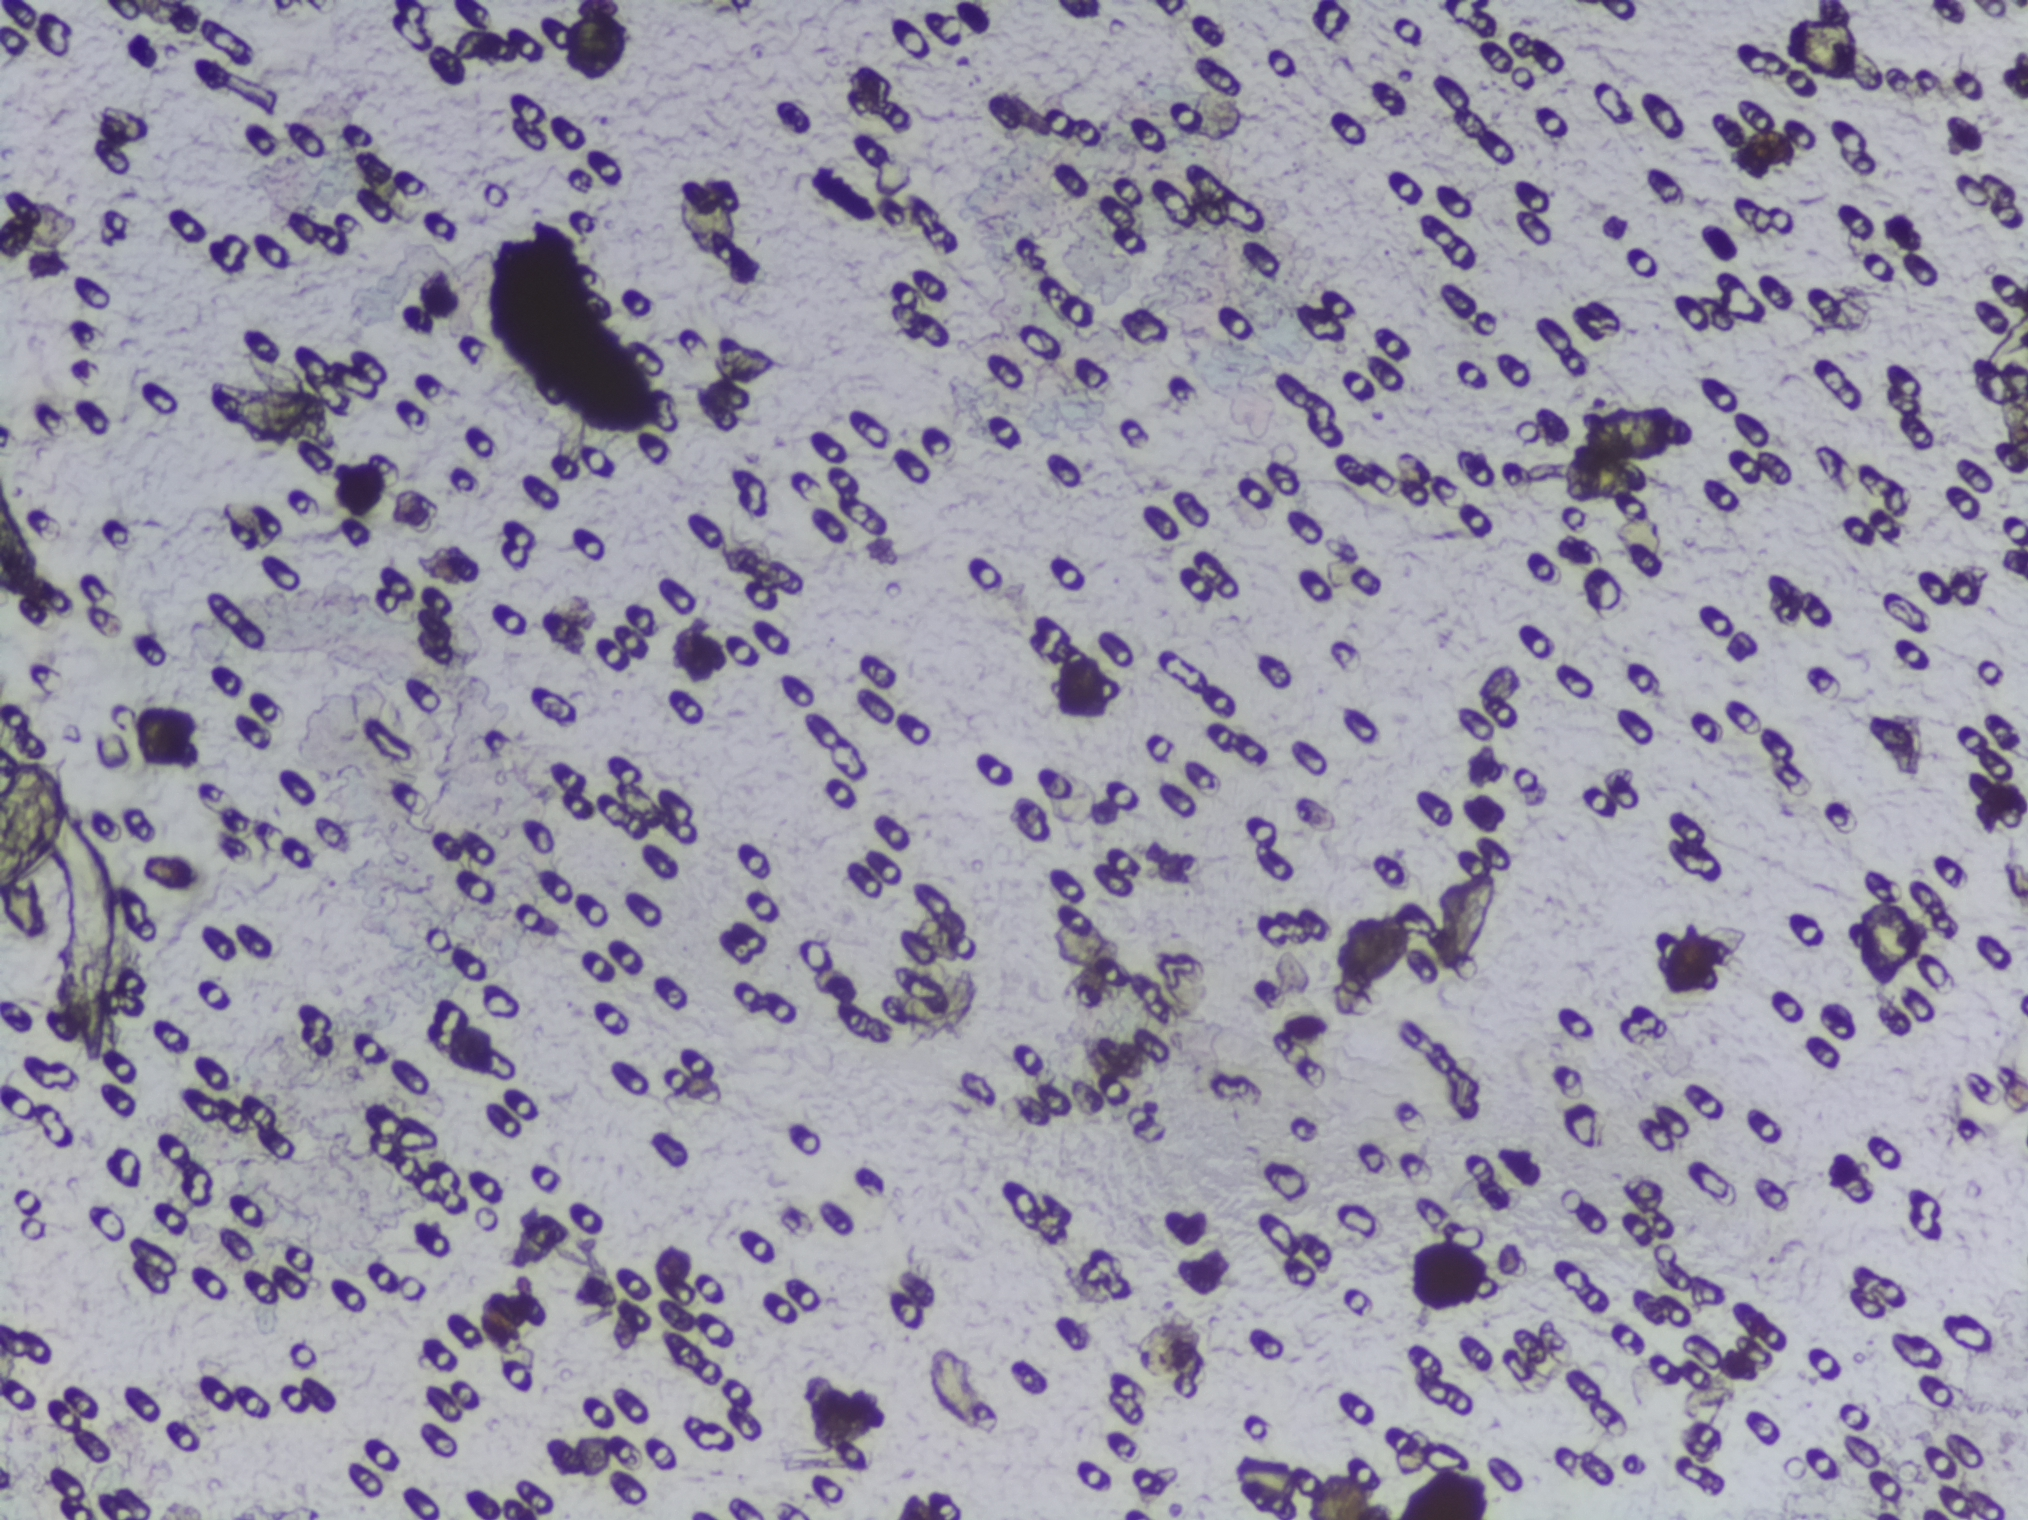
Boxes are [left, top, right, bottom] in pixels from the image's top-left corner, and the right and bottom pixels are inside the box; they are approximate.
{"schistosoma_egg_areas_xyxy_px": [[0, 755, 72, 894]]} Area 1 reaches the left edge of the frame.
A single outlined area may contain several eggs.
Photograph from an automated digital microscope: urine filter membrane, 4× objective.